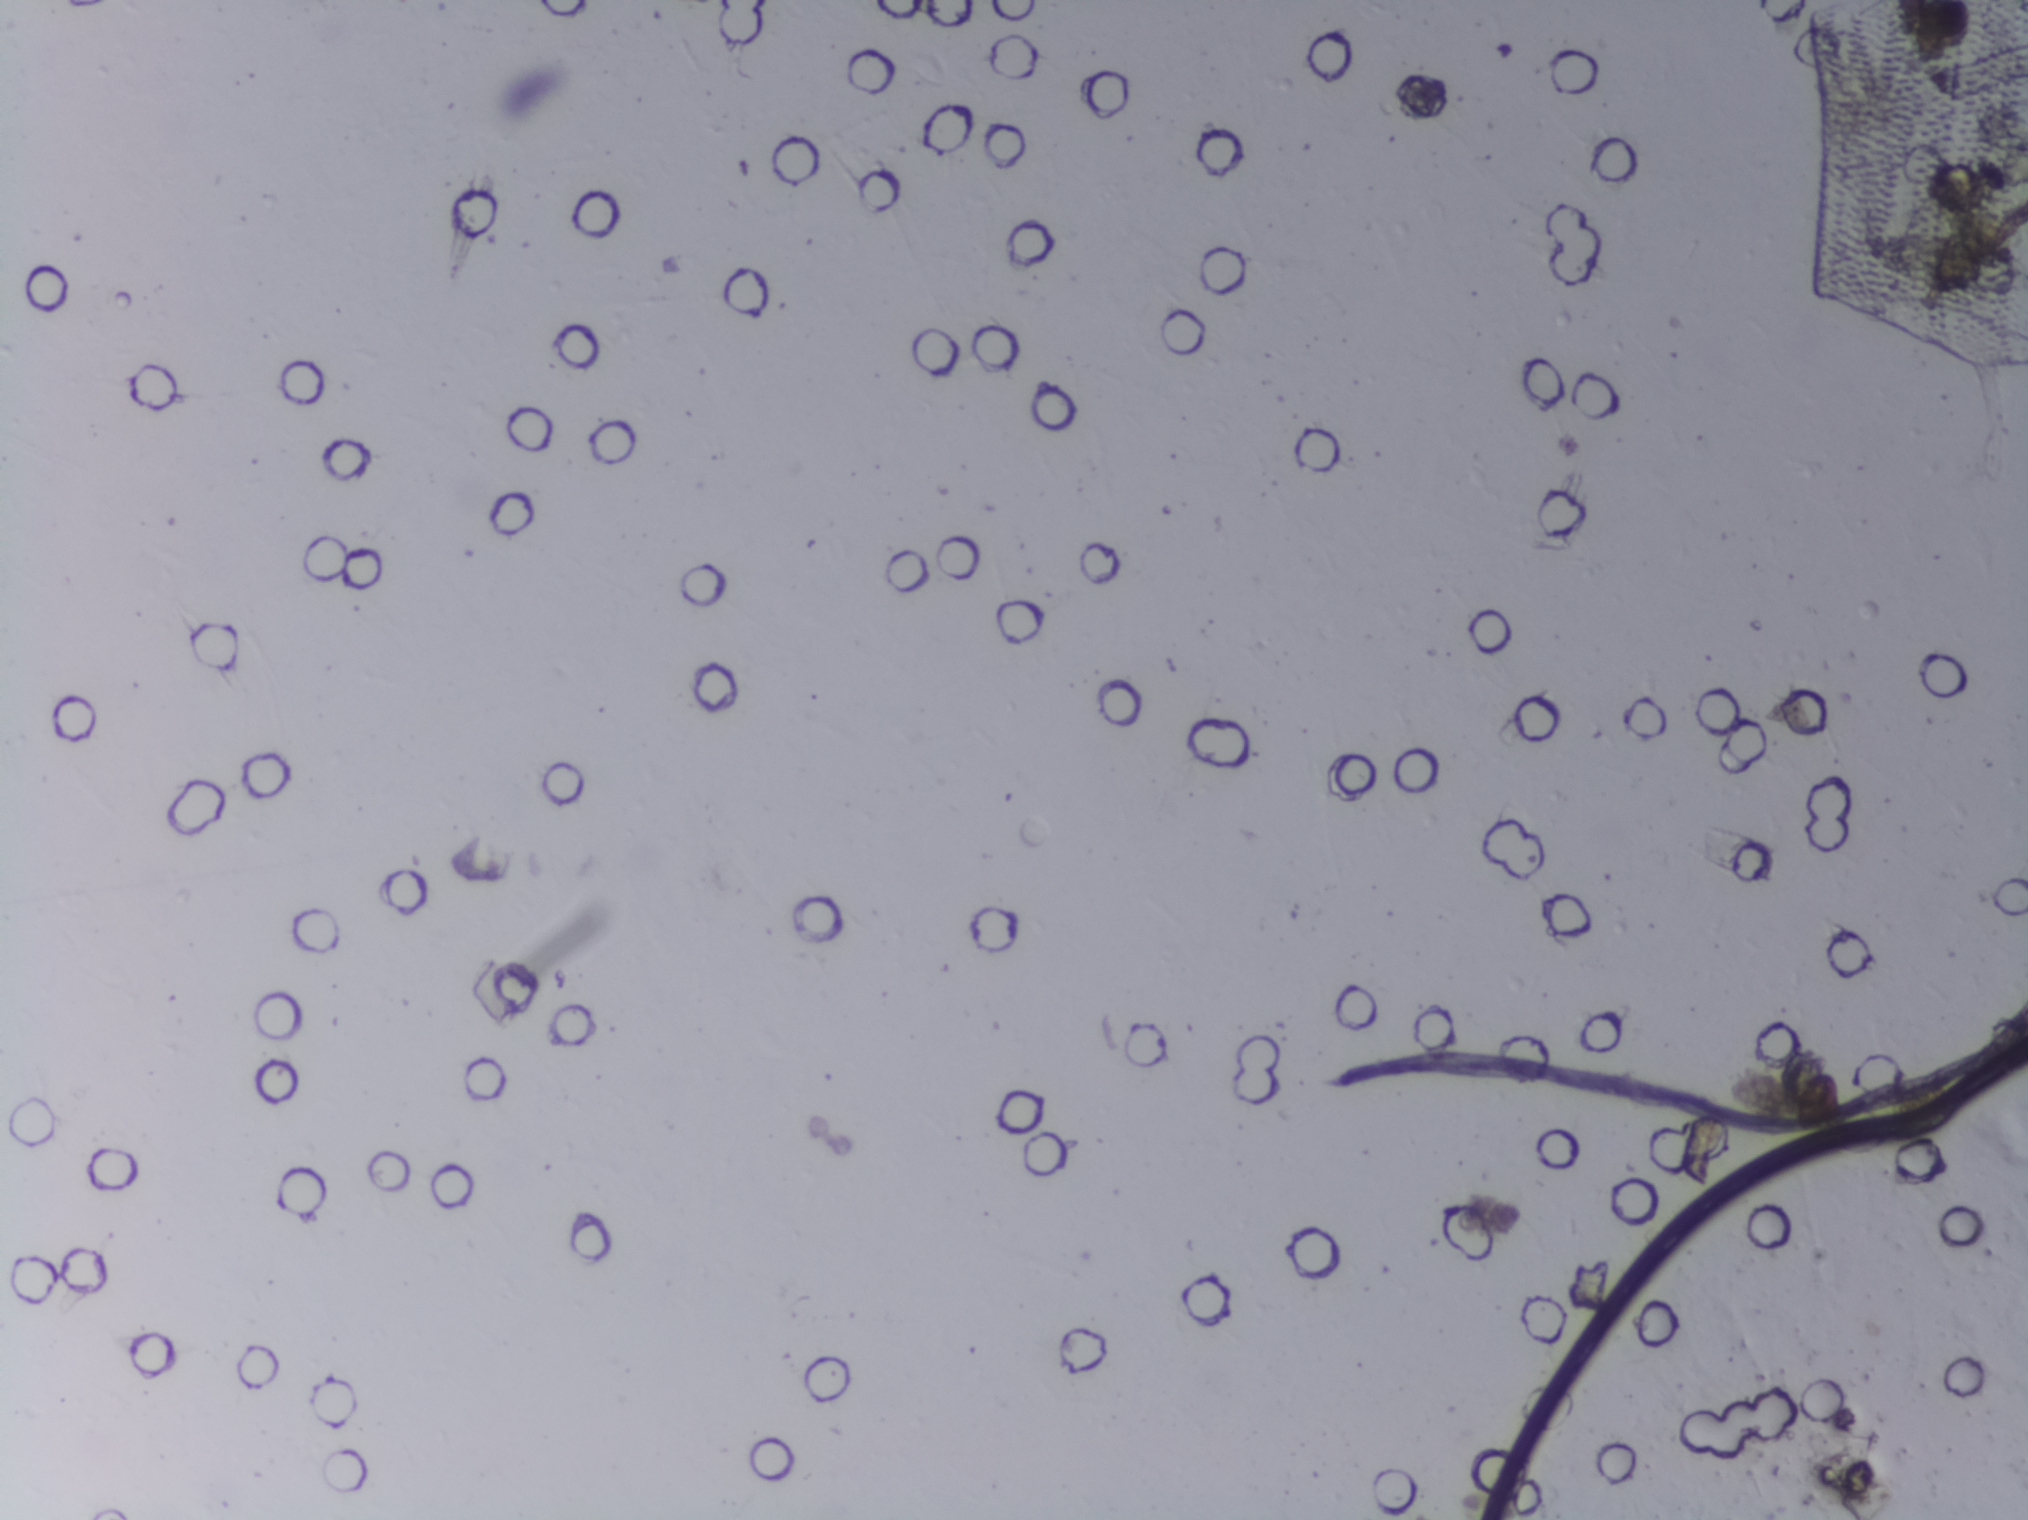
Photograph from an automated digital microscope: urine filter membrane, 4× objective. The field of view is about 1.5 mm × 1.1 mm.
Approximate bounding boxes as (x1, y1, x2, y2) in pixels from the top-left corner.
The expert annotation outlines no Schistosoma egg in this image.